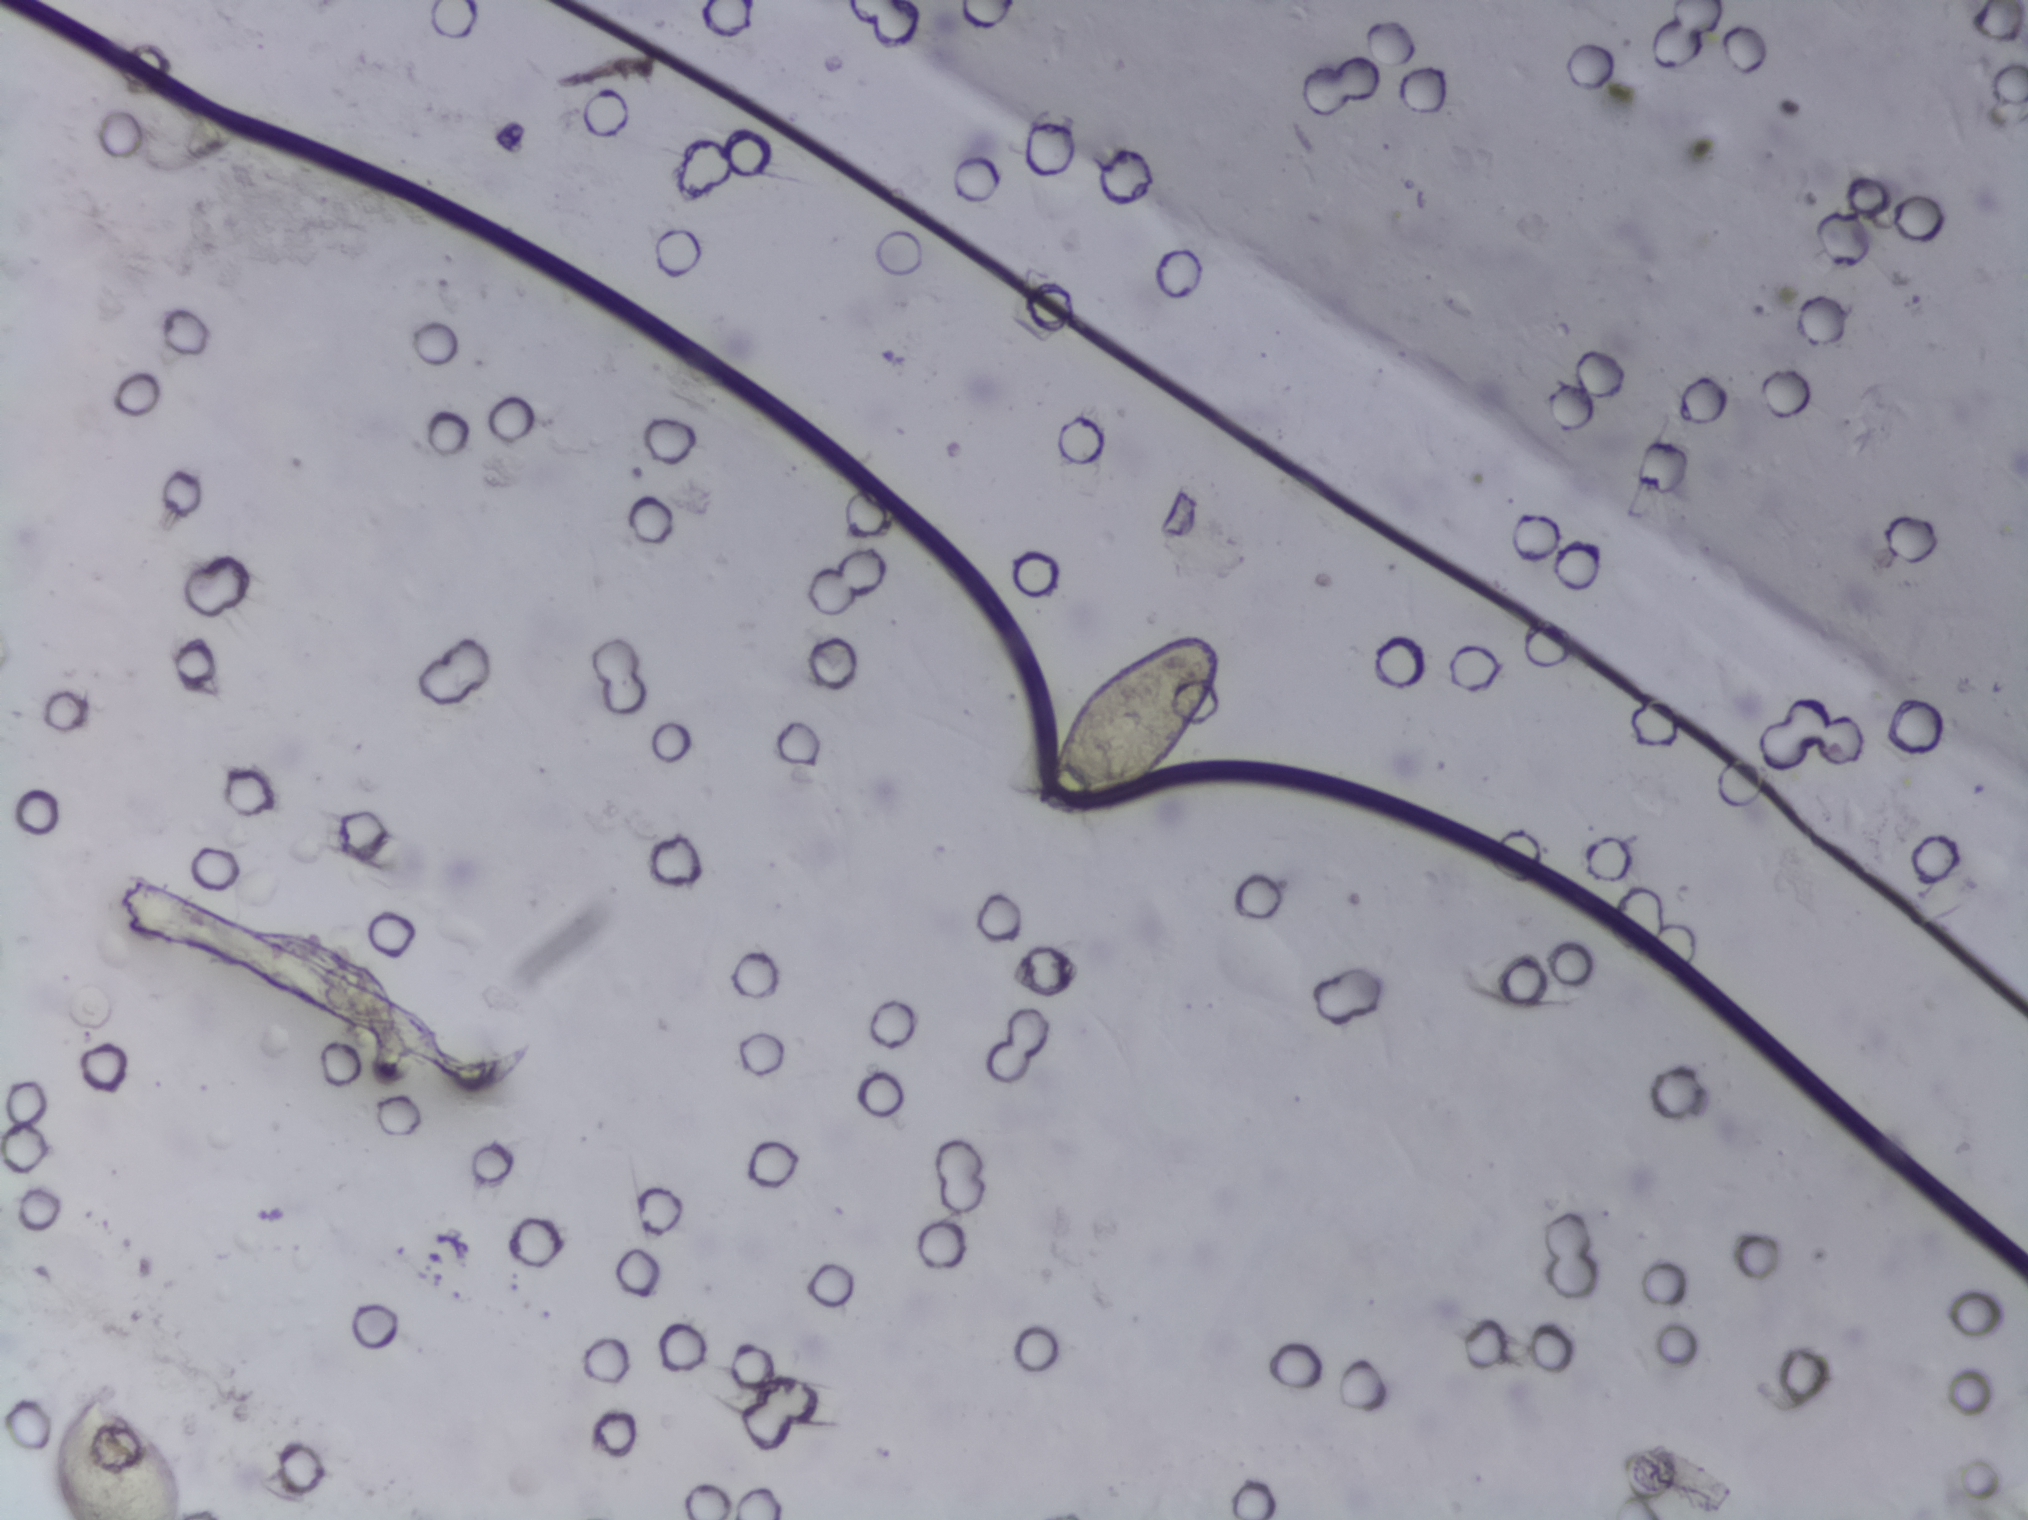
Urine filtration membrane under a 4× objective, photographed by an automated digital microscope.
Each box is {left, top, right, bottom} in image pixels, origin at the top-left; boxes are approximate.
The expert annotation outlines Schistosoma eggs at {52, 1391, 182, 1519} (reaching the bottom edge of the frame) and {1039, 631, 1220, 807} (left to right). A single outlined area may contain several eggs.